Urine filtration membrane under a 4× objective, photographed by an automated digital microscope.
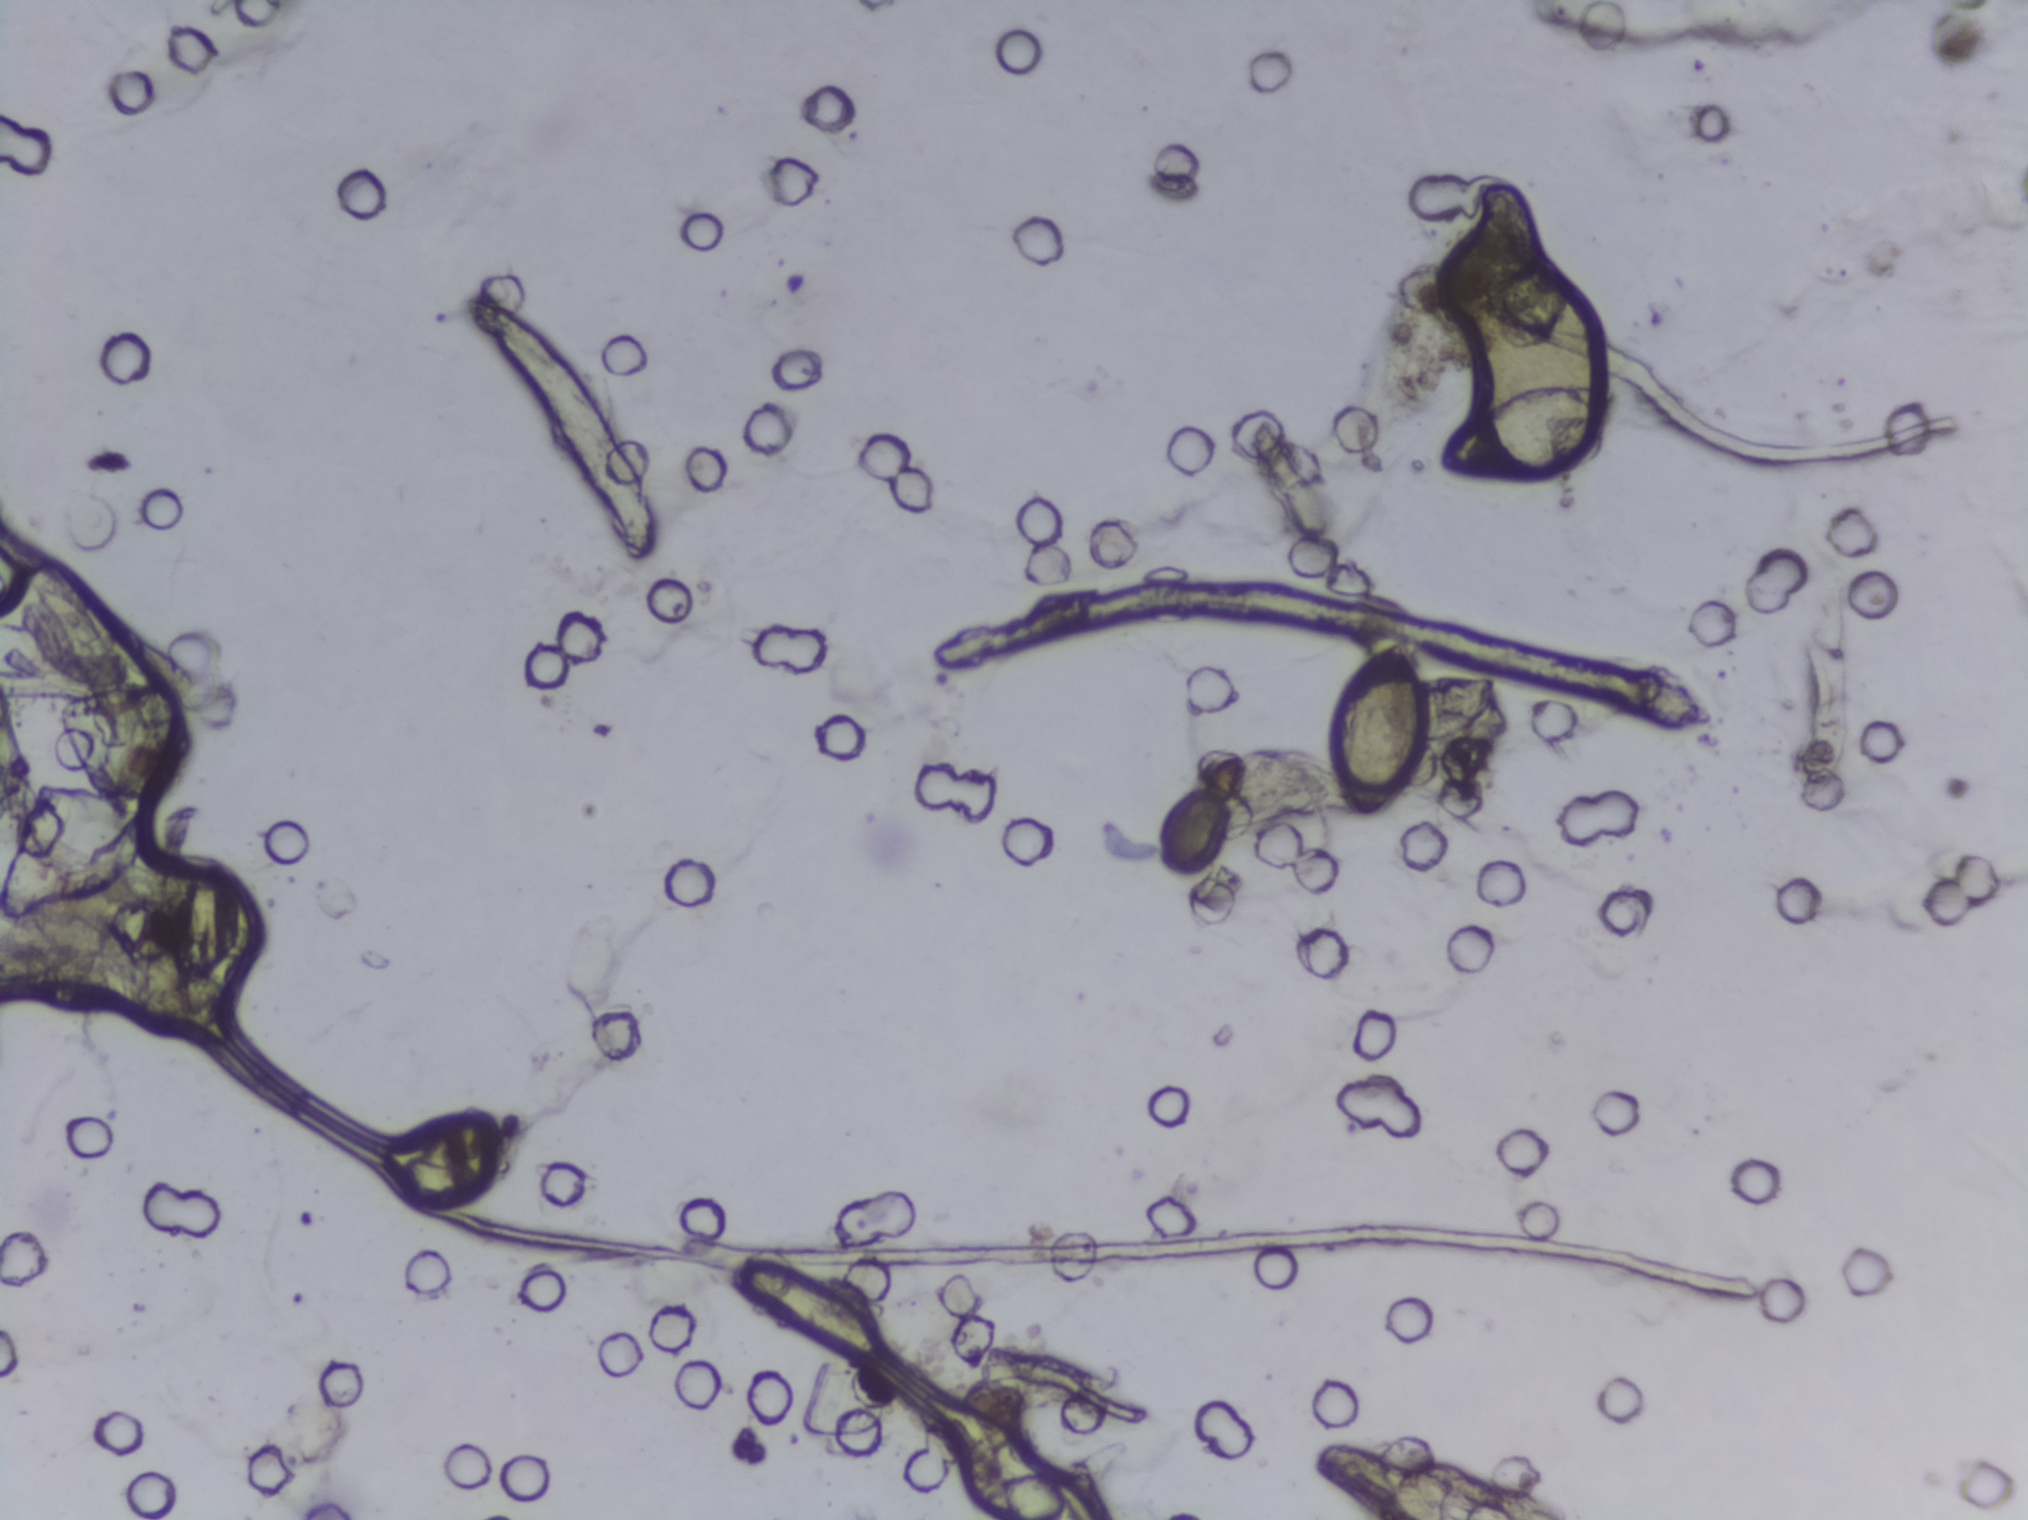
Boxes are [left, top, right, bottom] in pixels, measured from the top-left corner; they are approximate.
Schistosoma eggs are outlined in two areas of this image, listed from left to right: [1326, 637, 1427, 822] and [1428, 379, 1620, 486]. A single outlined area may contain several eggs.